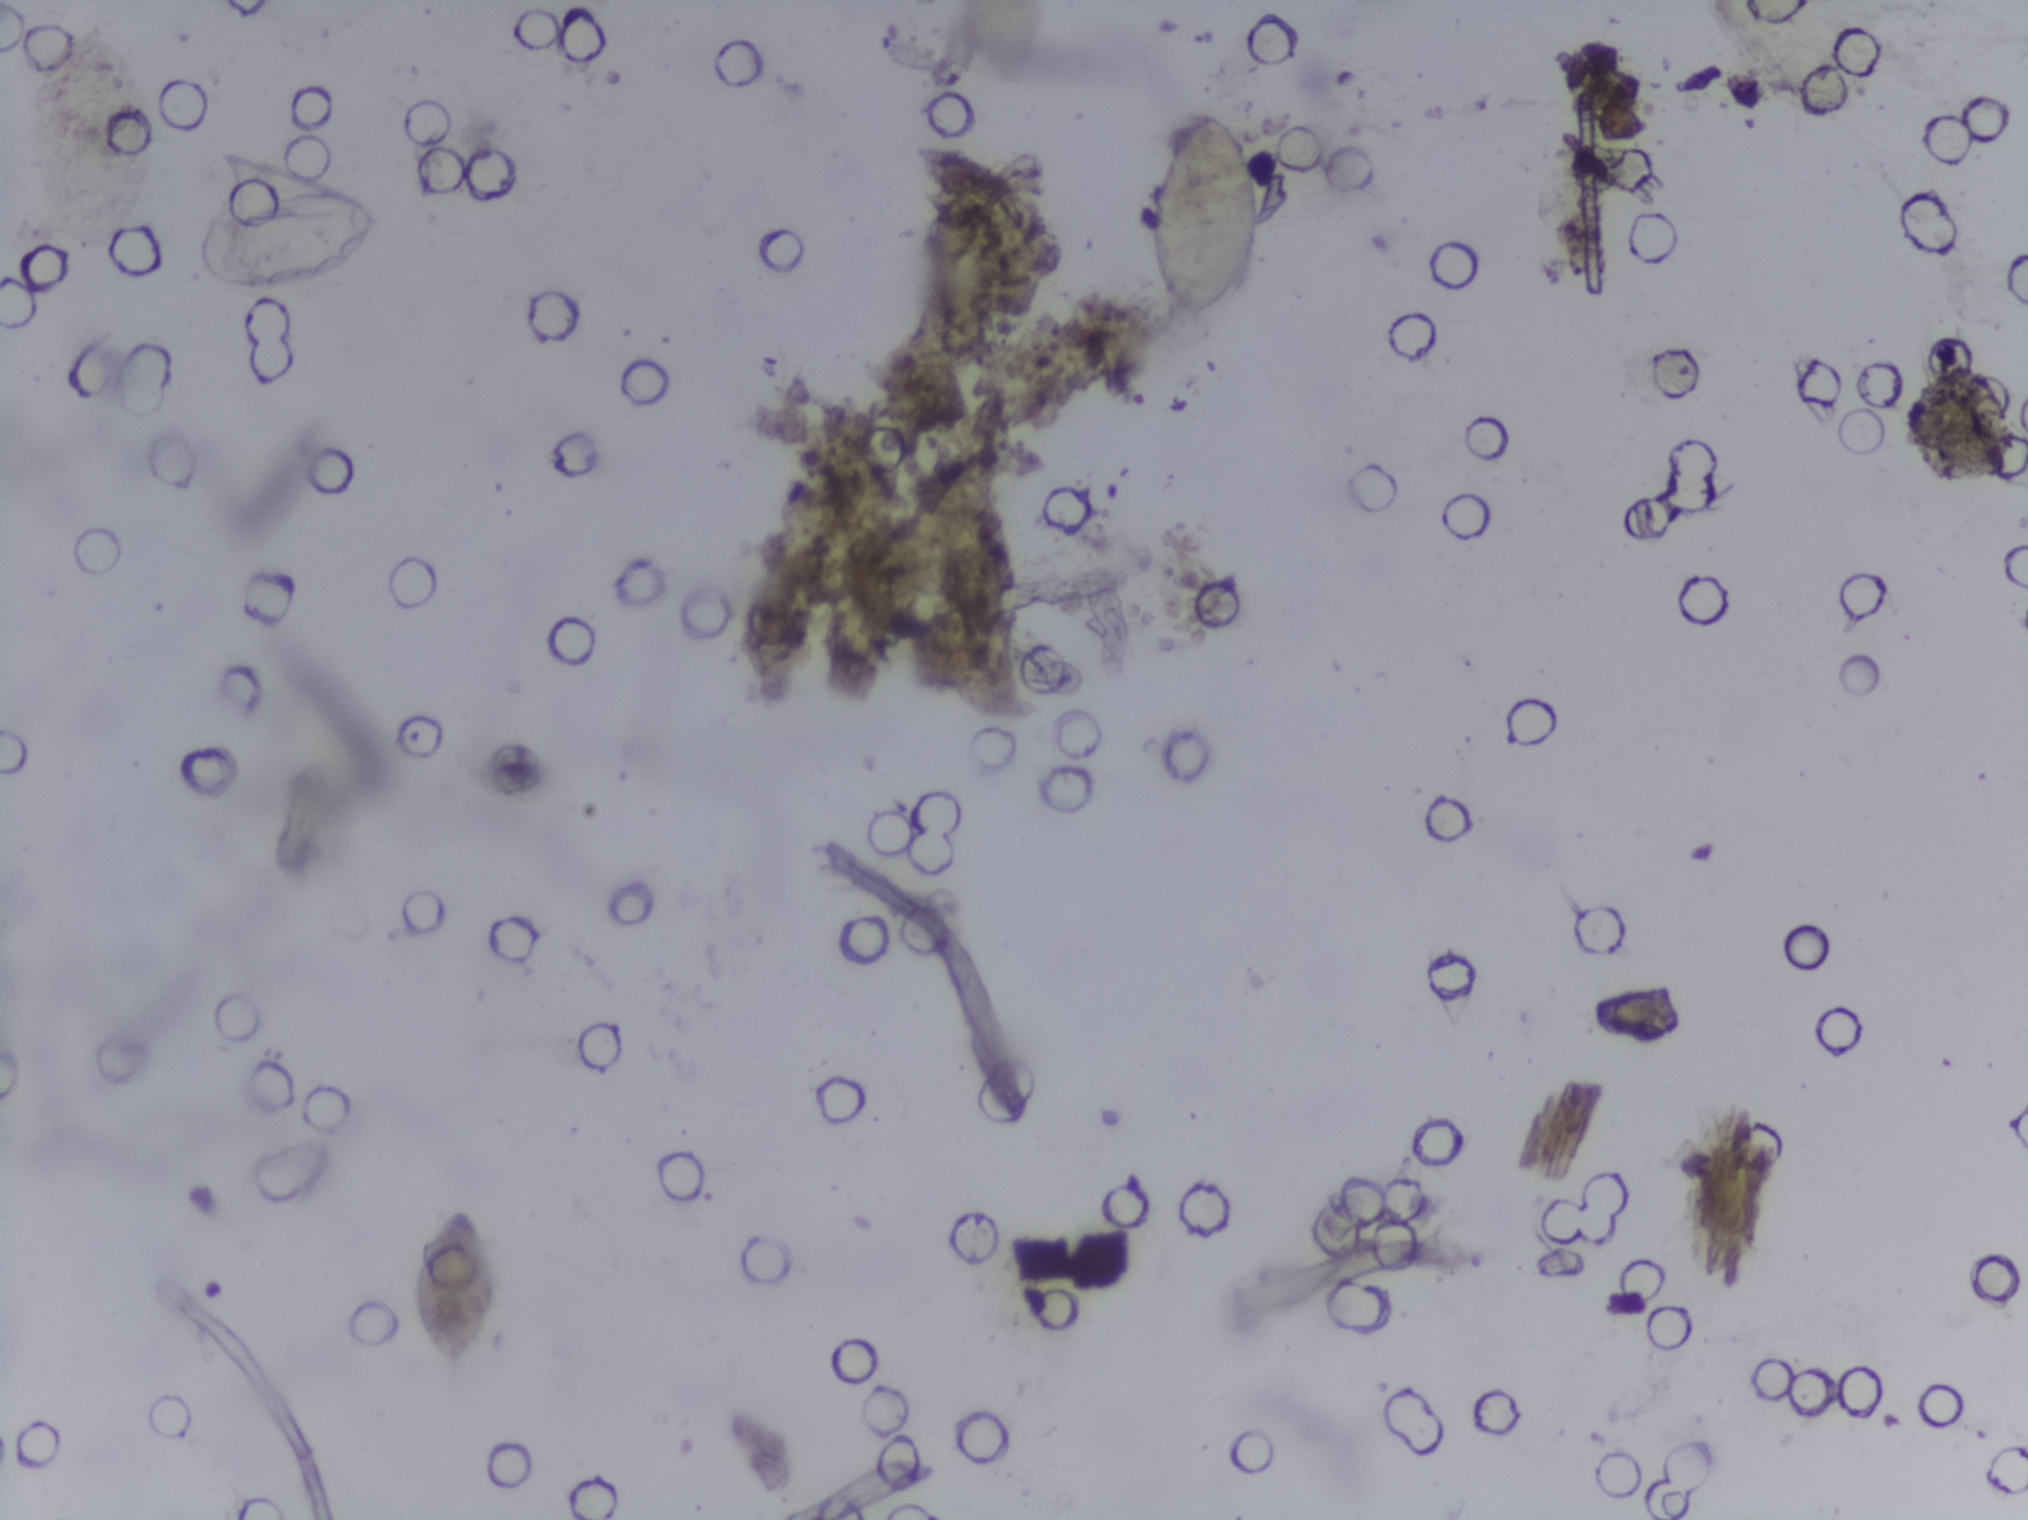
One field of view of a urine filter membrane, 4× objective, 2028 × 1520 pixels. The field of view is about 1.5 mm × 1.1 mm.
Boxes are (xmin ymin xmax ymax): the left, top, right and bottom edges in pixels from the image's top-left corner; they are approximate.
Three areas of this image are outlined as Schistosoma eggs, from left to right: (xmin=183 ymin=182 xmax=393 ymax=288); (xmin=404 ymin=1205 xmax=501 ymax=1375); (xmin=1141 ymin=95 xmax=1275 ymax=338). A single outlined area may contain several eggs.